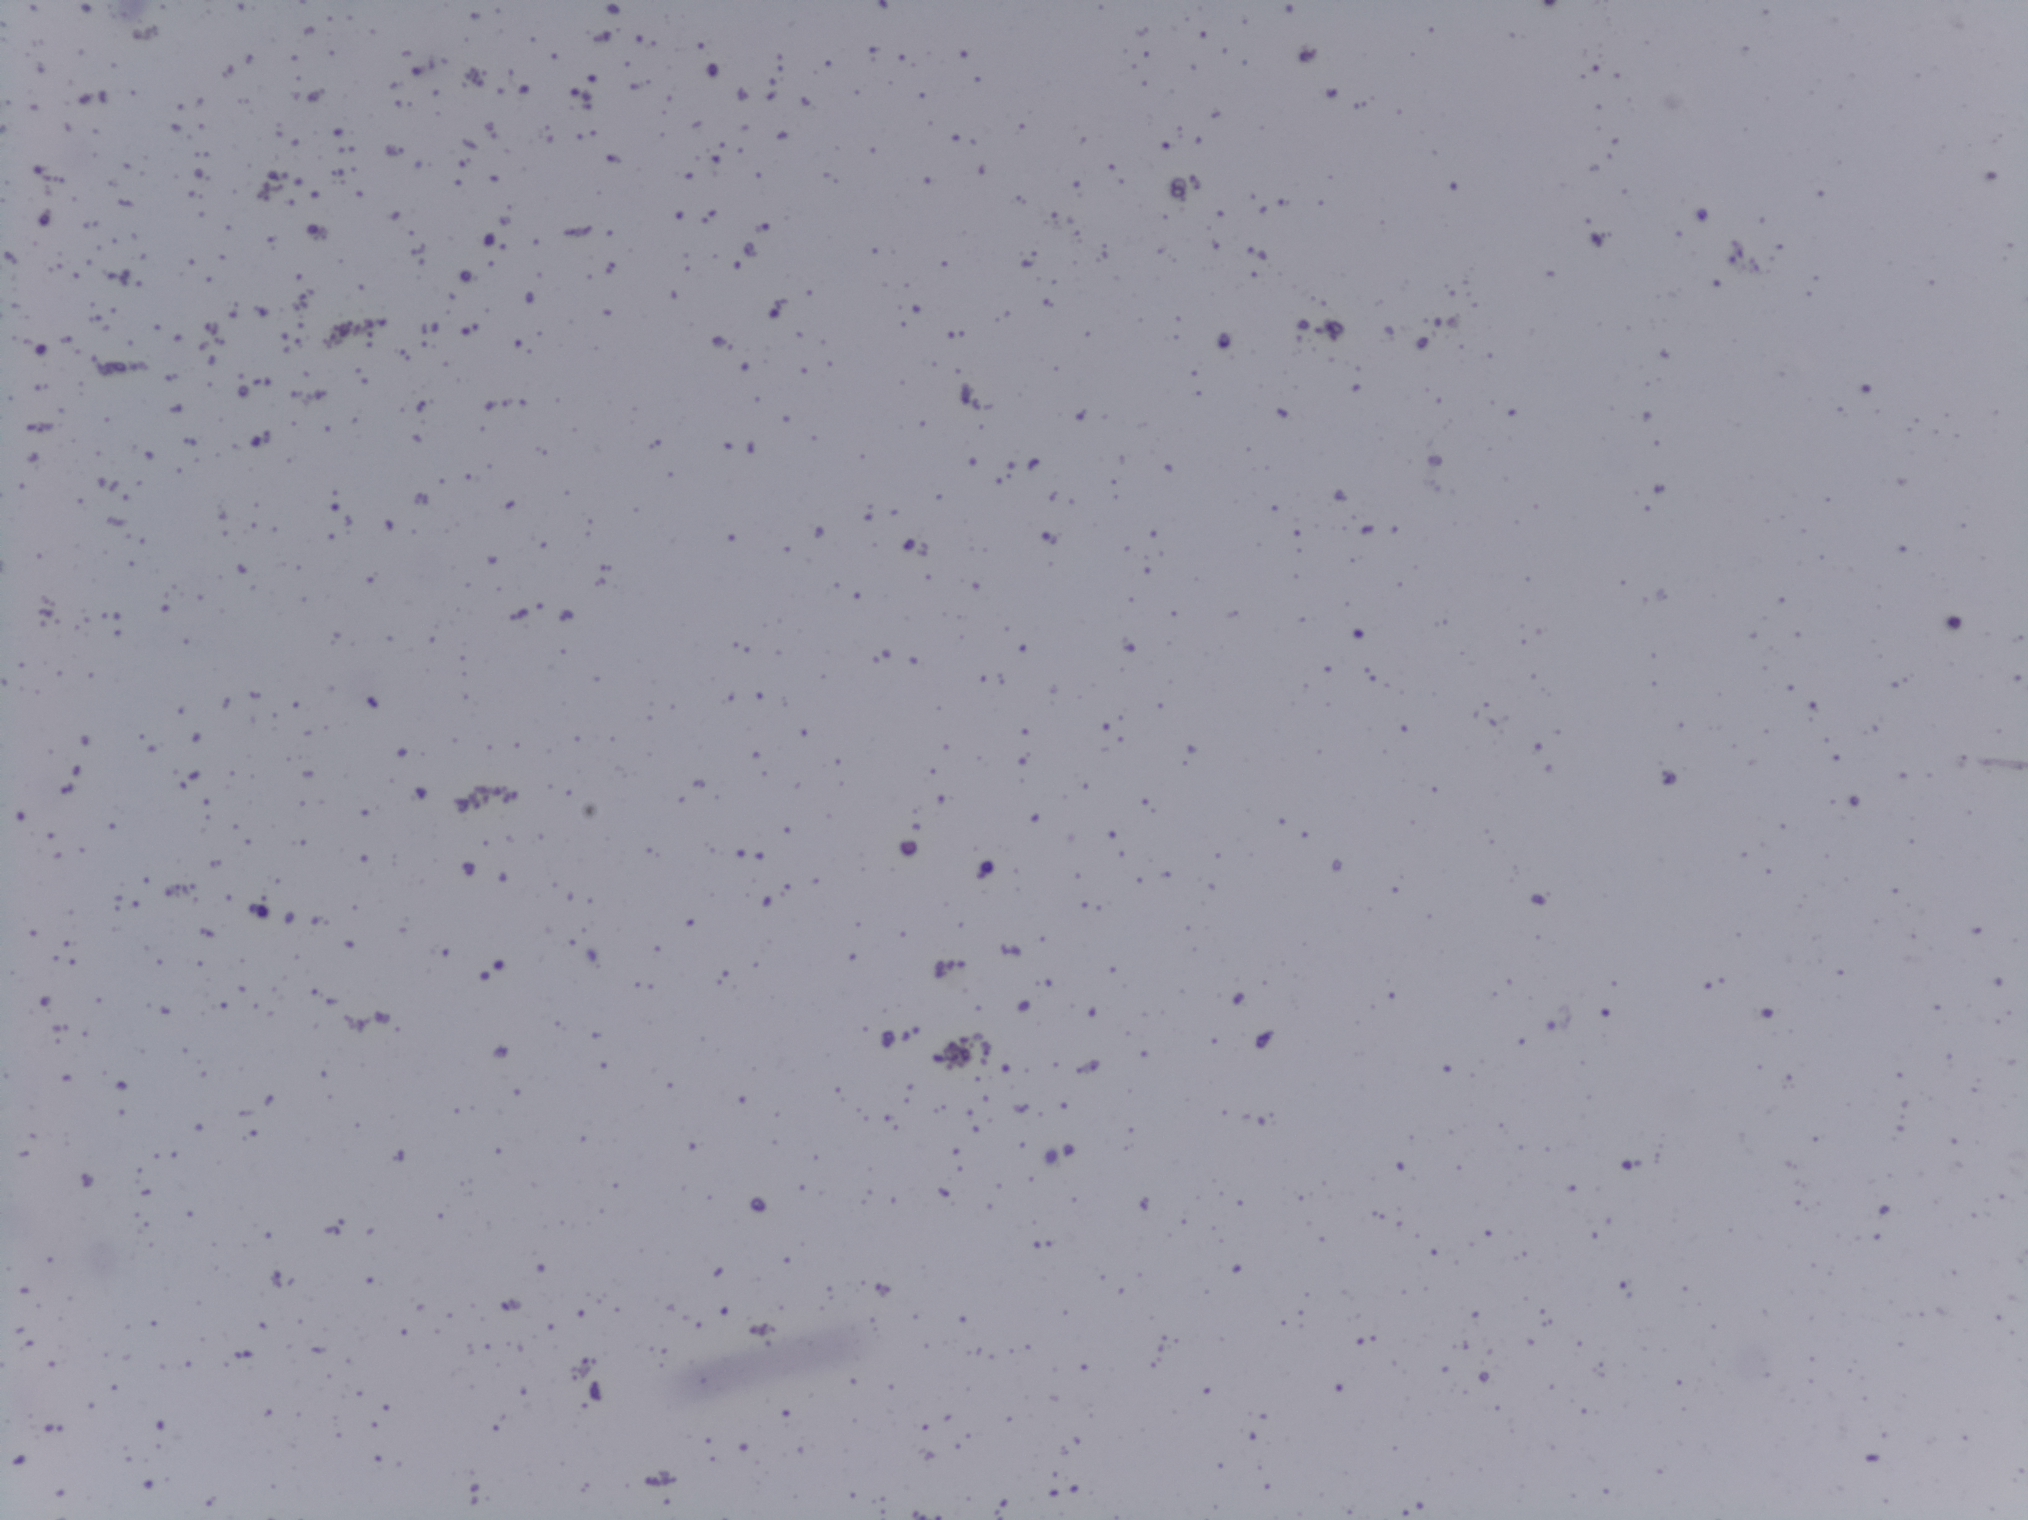
One field of view of a urine filter membrane, 4× objective, 2028 × 1520 pixels.
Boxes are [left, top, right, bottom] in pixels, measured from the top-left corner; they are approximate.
Schistosoma eggs: none outlined.